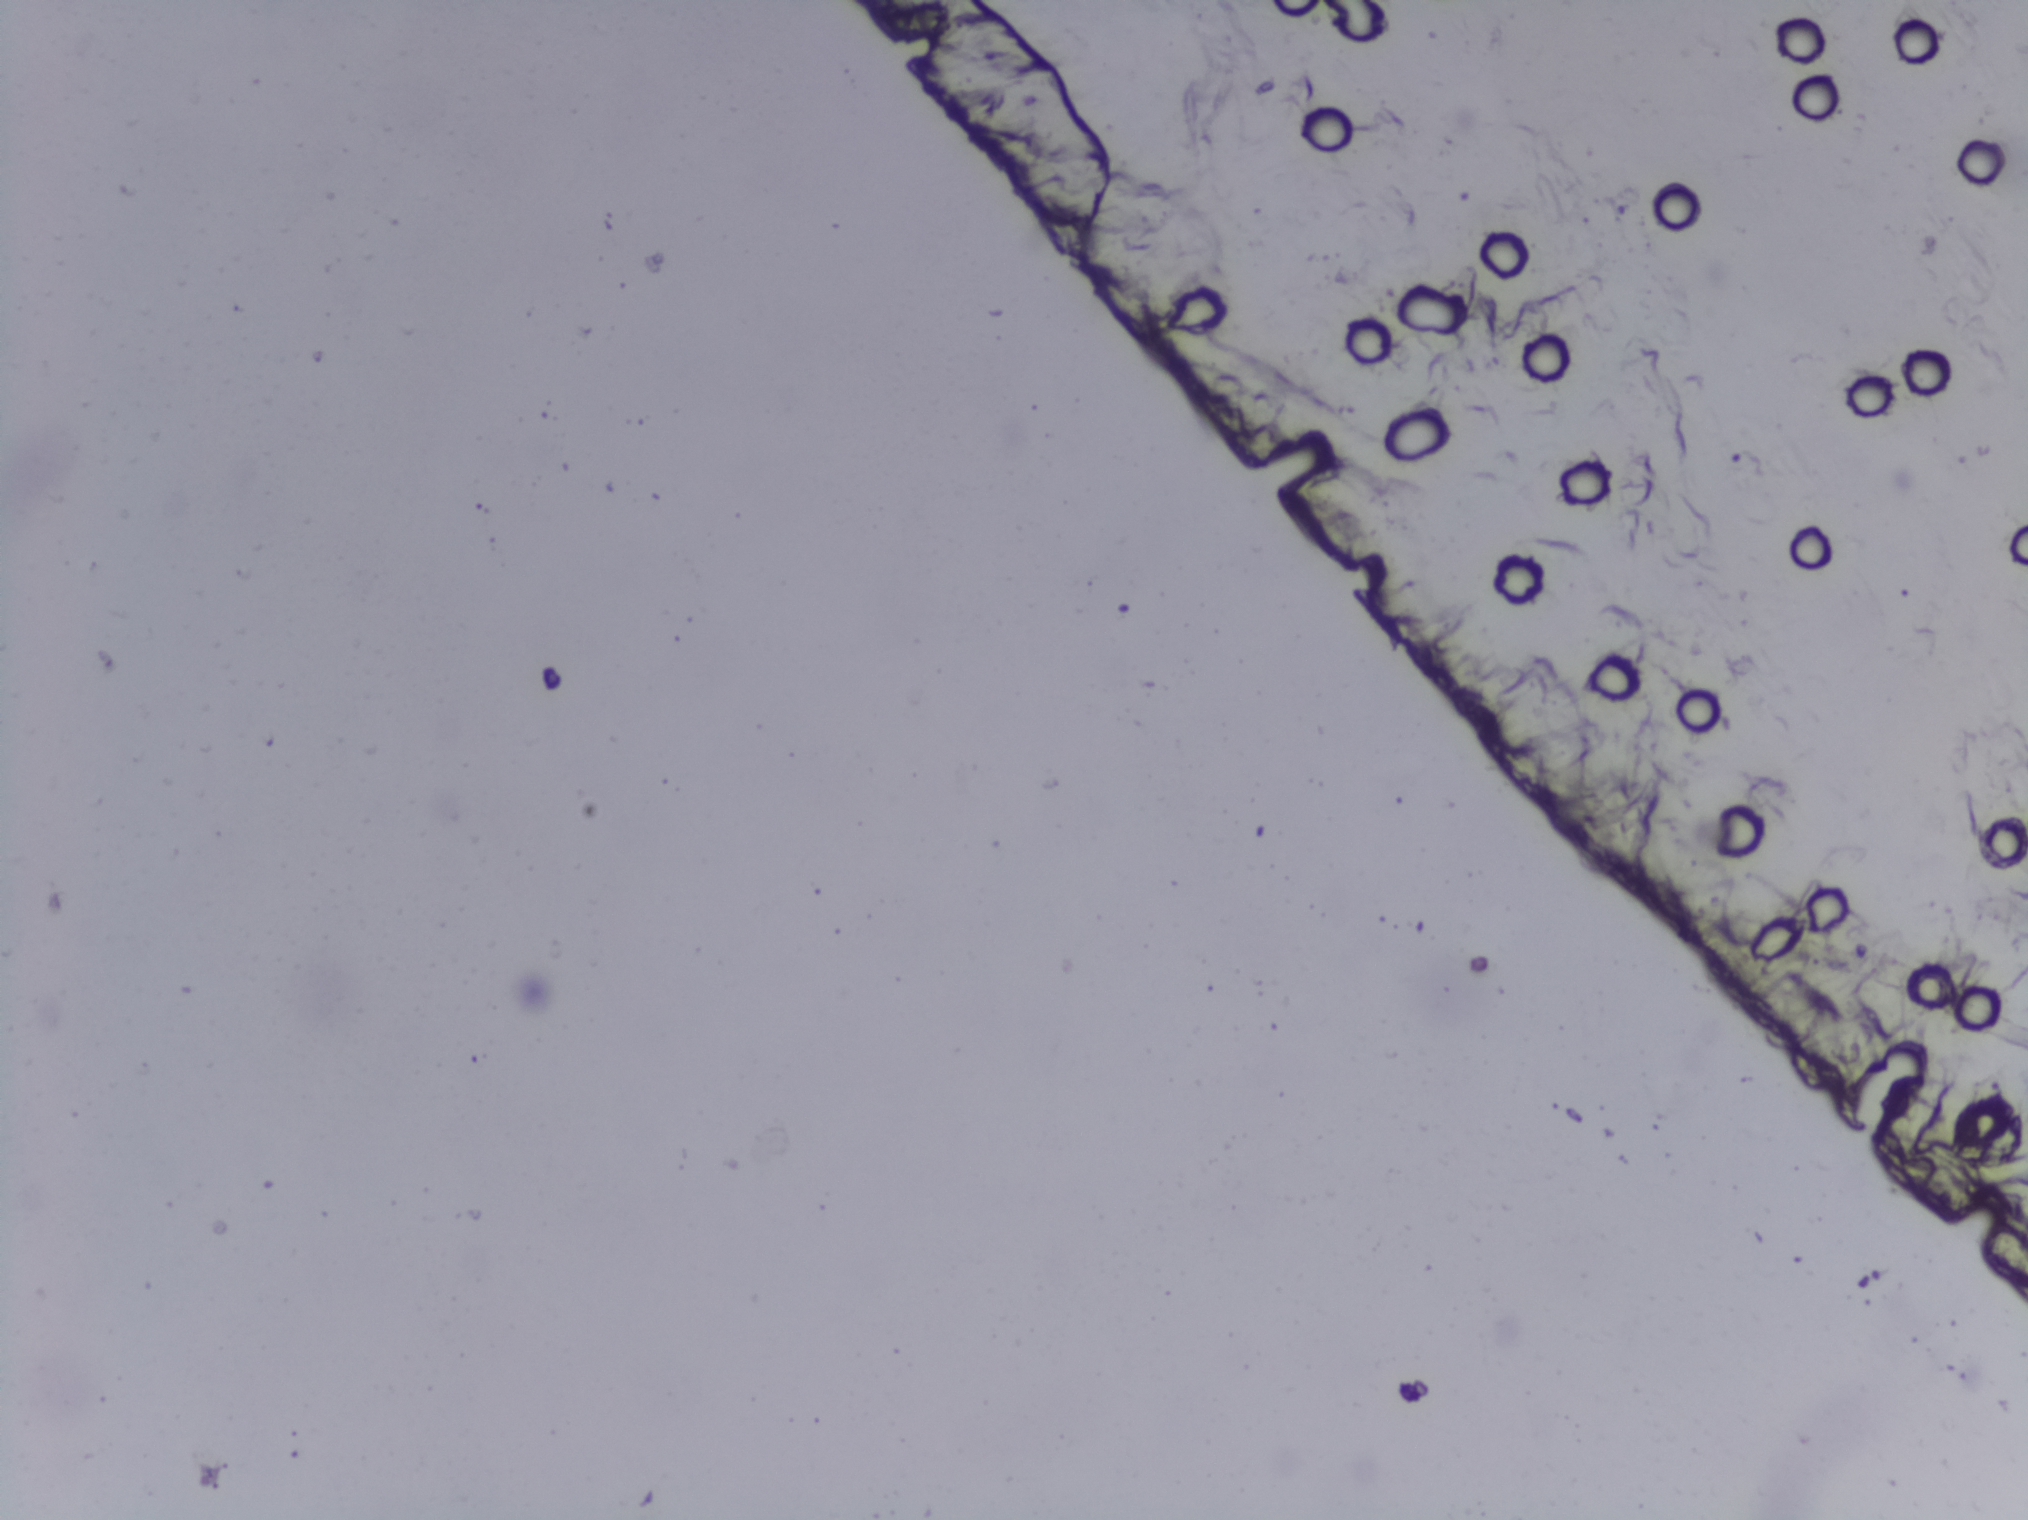
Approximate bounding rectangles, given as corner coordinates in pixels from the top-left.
The expert annotation outlines no Schistosoma egg in this image.
Microscope photograph (4× objective) of a membrane that a urine sample was filtered through.